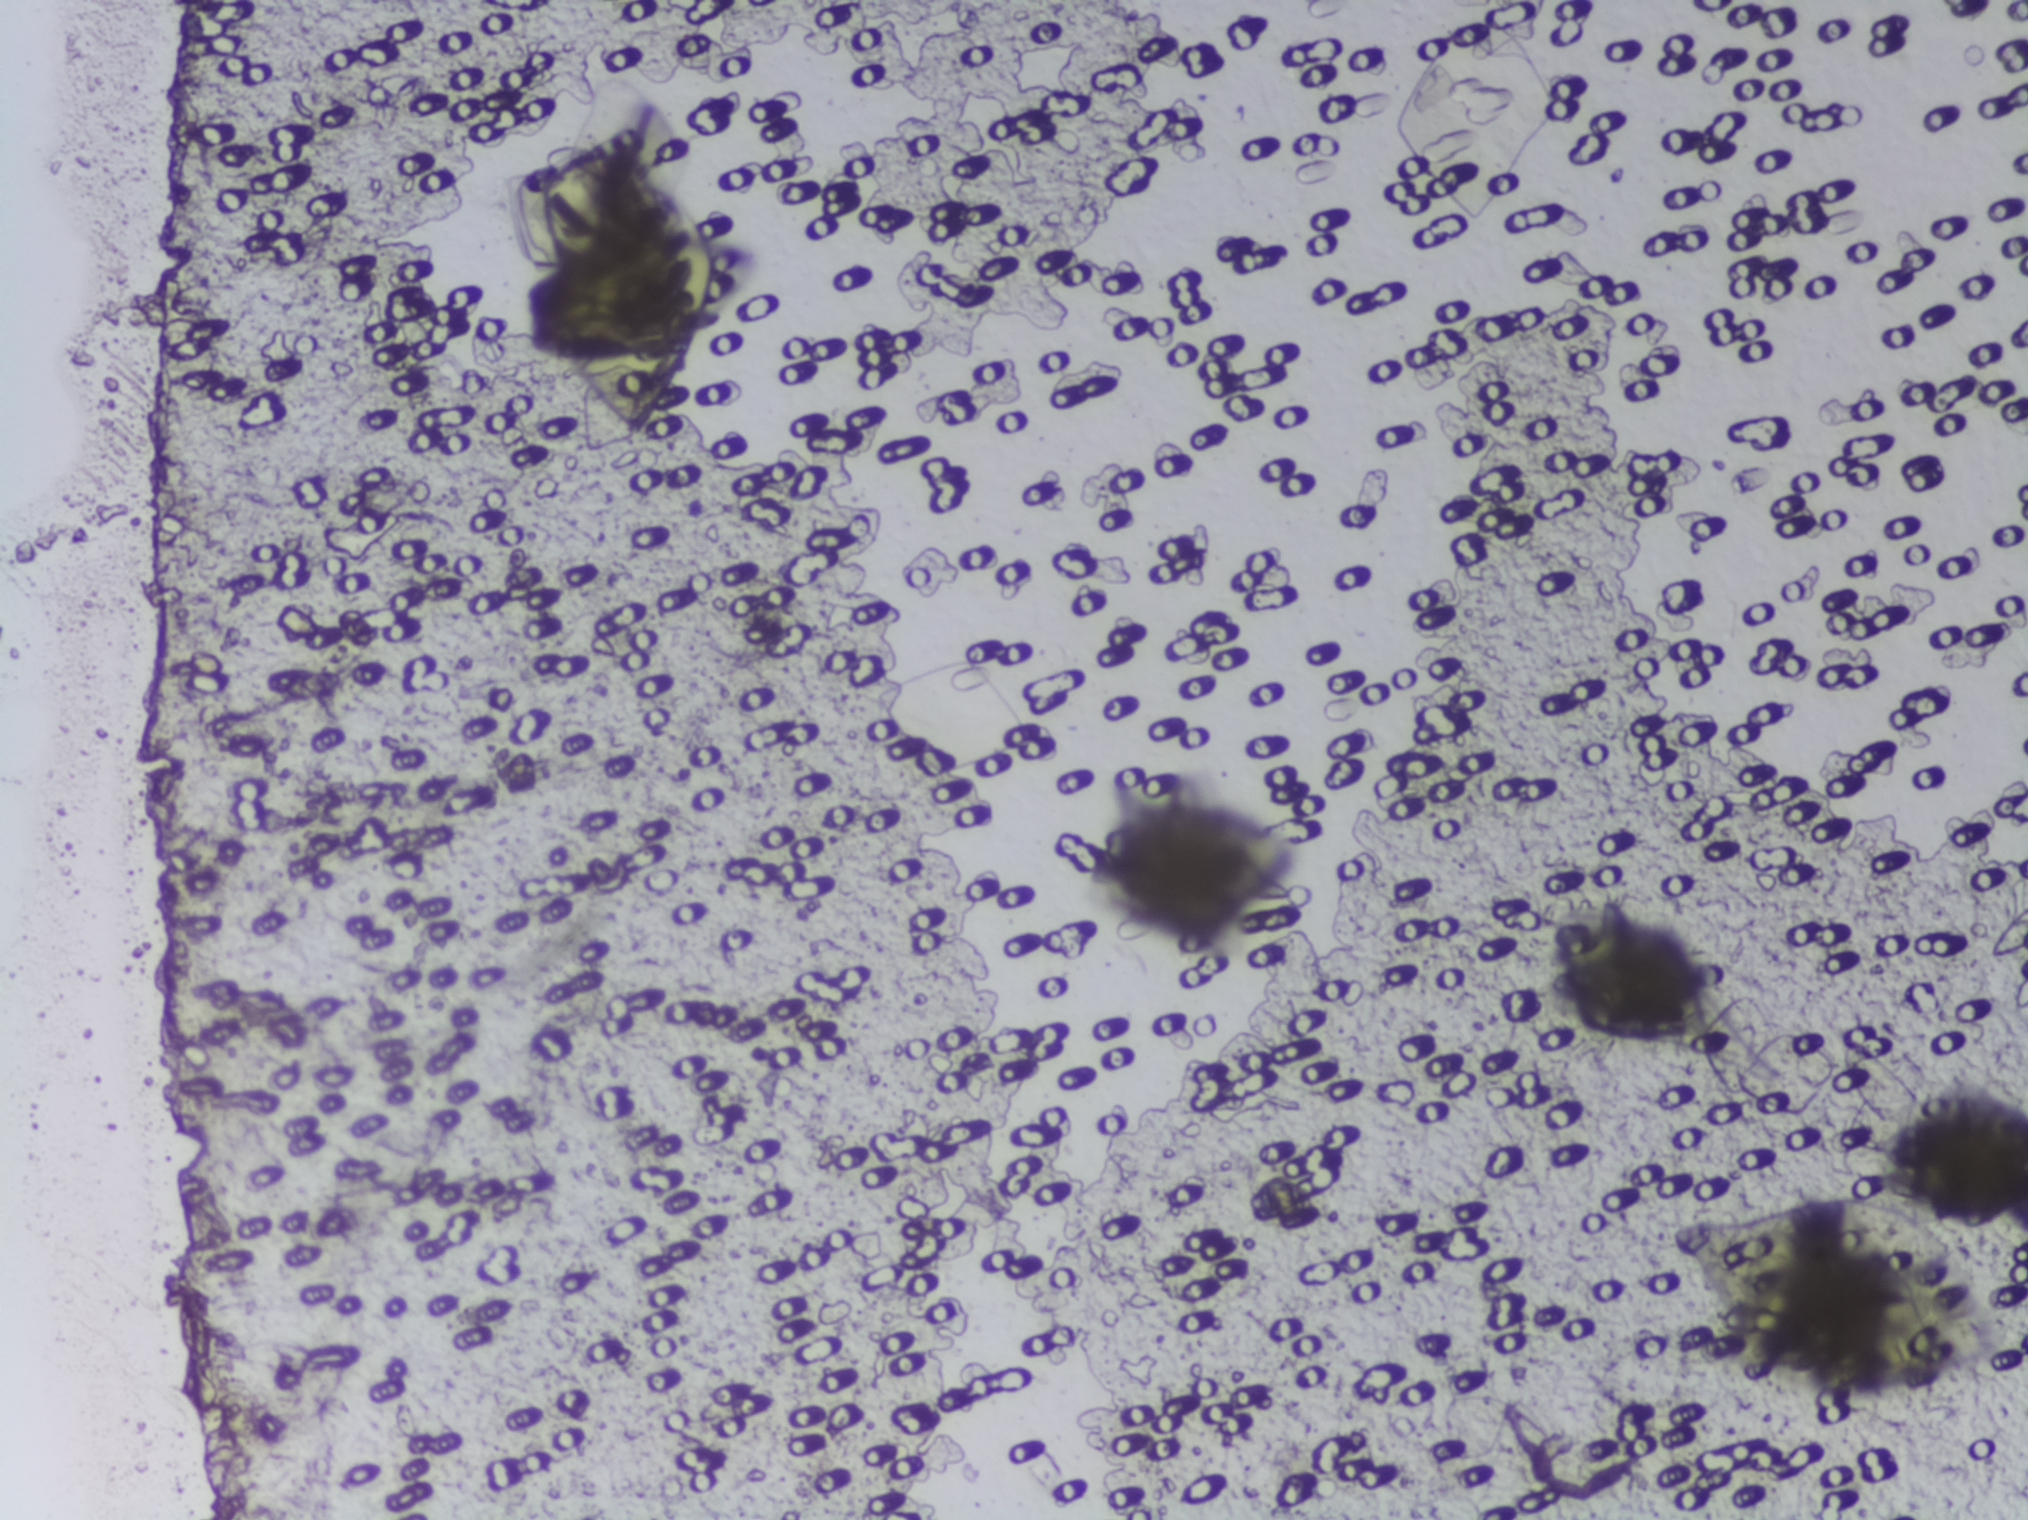
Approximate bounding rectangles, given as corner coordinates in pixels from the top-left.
No Schistosoma egg is outlined in this image's expert annotation.
Photomicrograph of a urine filtration membrane, 4× objective. Field of view: about 1.5 mm wide and 1.1 mm high.